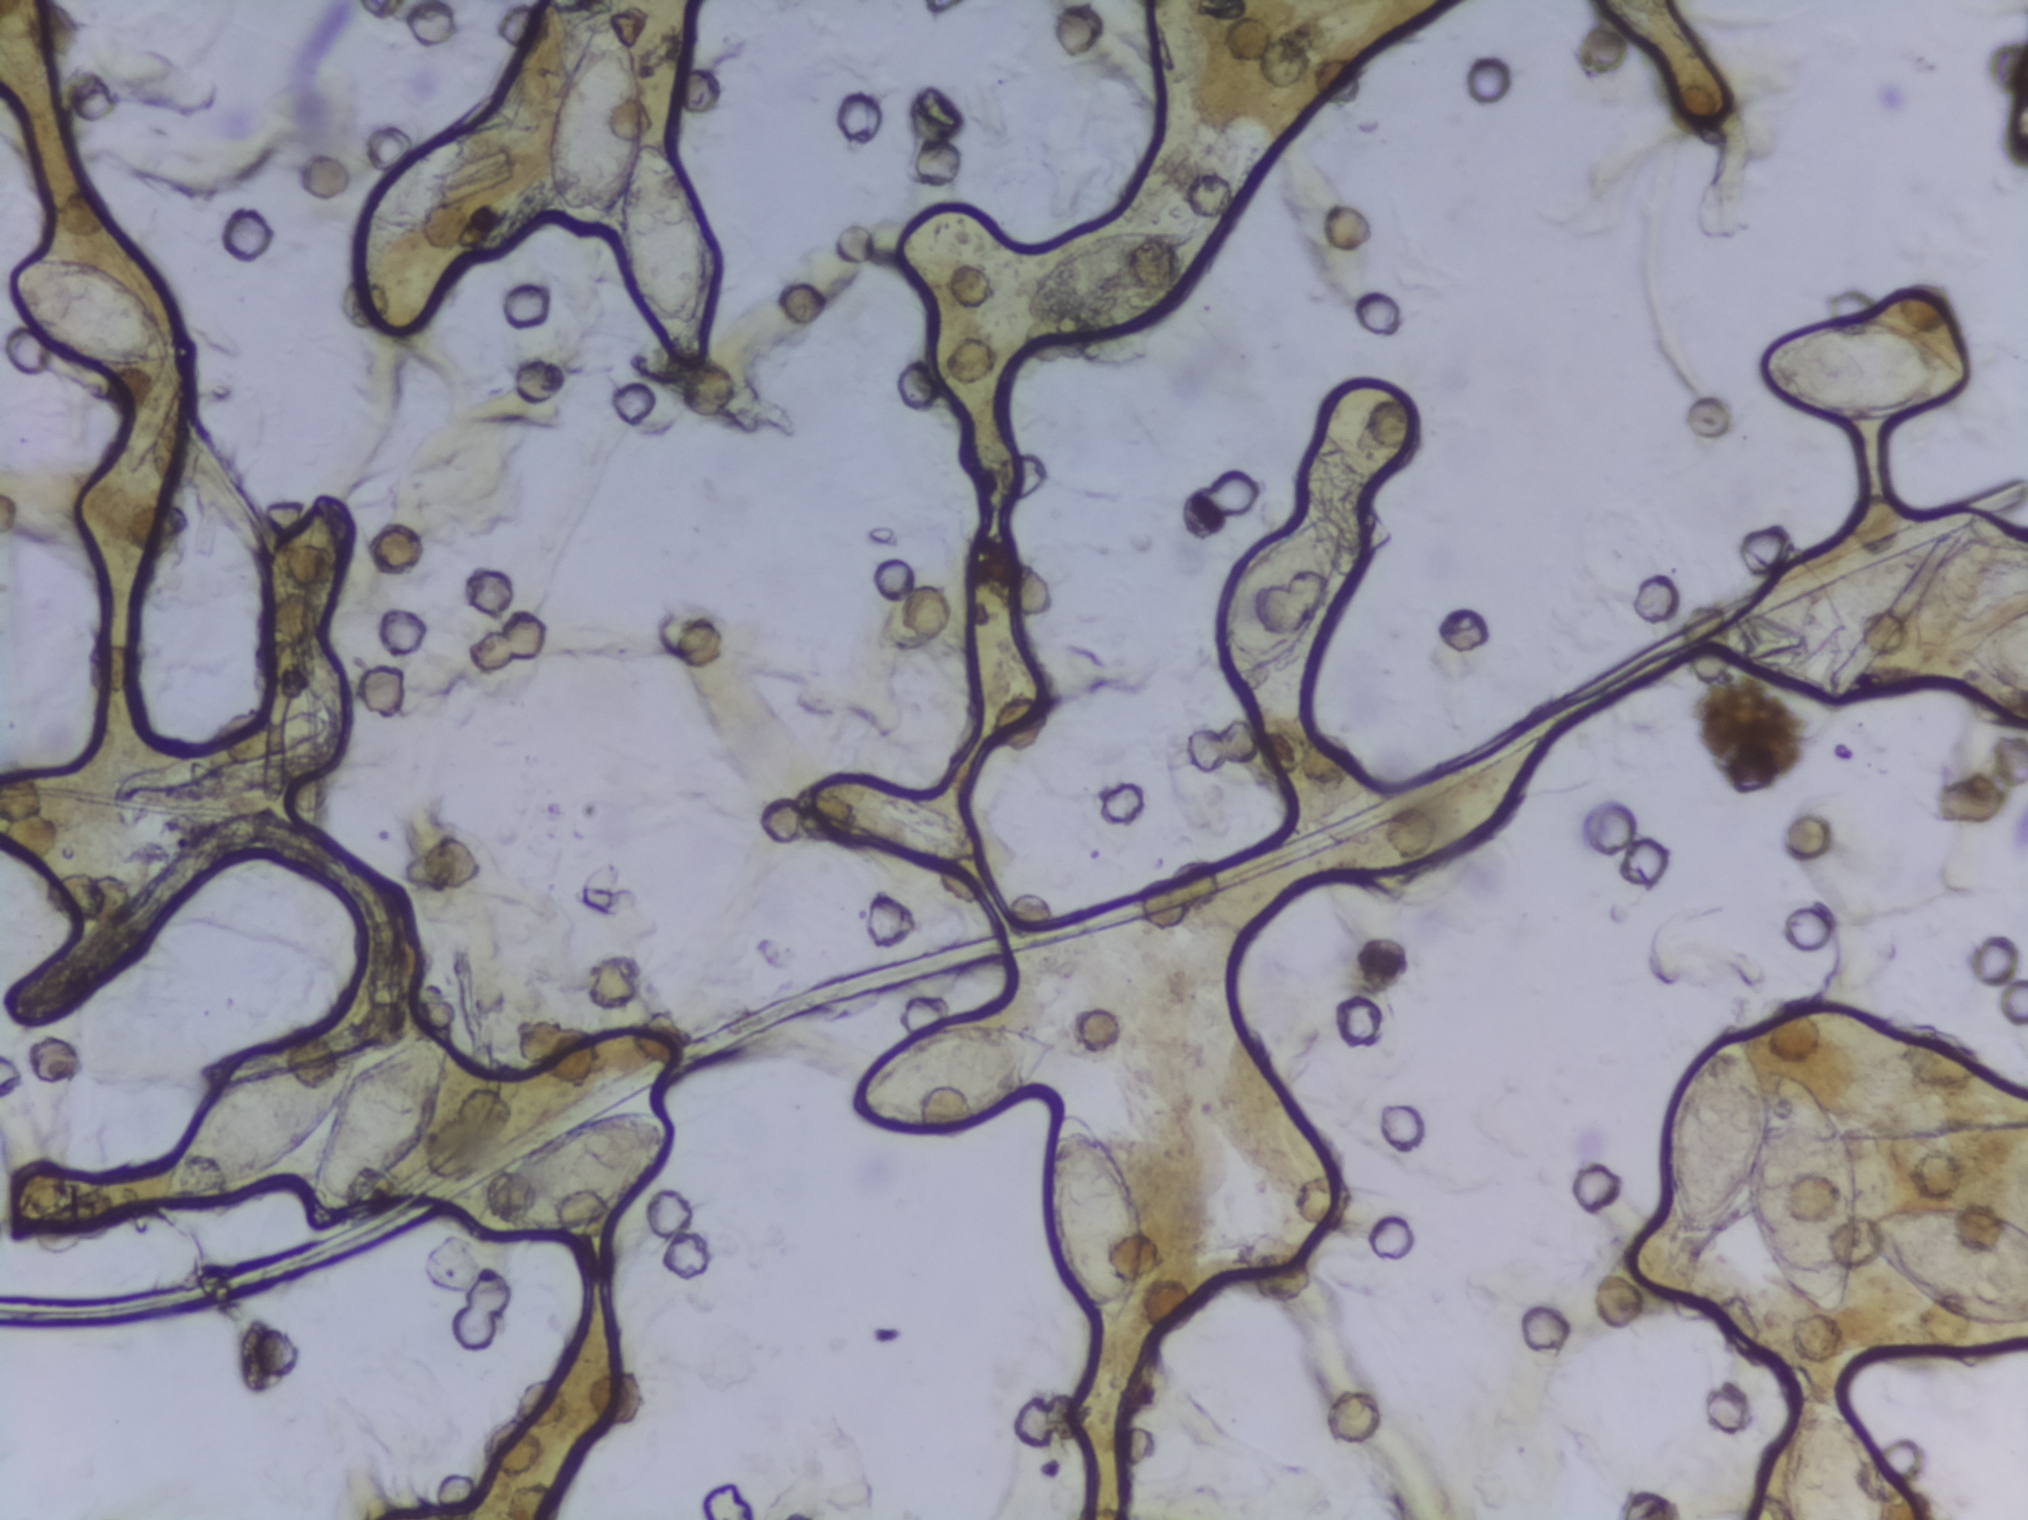
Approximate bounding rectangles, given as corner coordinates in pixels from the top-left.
The expert annotation outlines Schistosoma eggs at (x1=12, y1=250, x2=175, y2=384); (x1=163, y1=1011, x2=457, y2=1225); (x1=356, y1=122, x2=486, y2=343); (x1=464, y1=1107, x2=678, y2=1247); (x1=548, y1=1, x2=722, y2=376); (x1=845, y1=1014, x2=1062, y2=1135); (x1=1025, y1=228, x2=1194, y2=324); (x1=1041, y1=1109, x2=1152, y2=1326); (x1=1217, y1=514, x2=1342, y2=683); (x1=1665, y1=1018, x2=1862, y2=1324); (x1=1756, y1=318, x2=1972, y2=431); (x1=1780, y1=1391, x2=1892, y2=1519) (reaching the bottom edge of the frame); (x1=1862, y1=1199, x2=2027, y2=1329) (reaching the right edge of the frame); (x1=1909, y1=527, x2=2027, y2=655) (reaching the right edge of the frame); (x1=1956, y1=609, x2=2027, y2=694) (reaching the right edge of the frame). A single outlined area may contain several eggs.
Urine filtration membrane under a 4× objective, photographed by an automated digital microscope. Field of view: about 1.5 mm wide and 1.1 mm high.